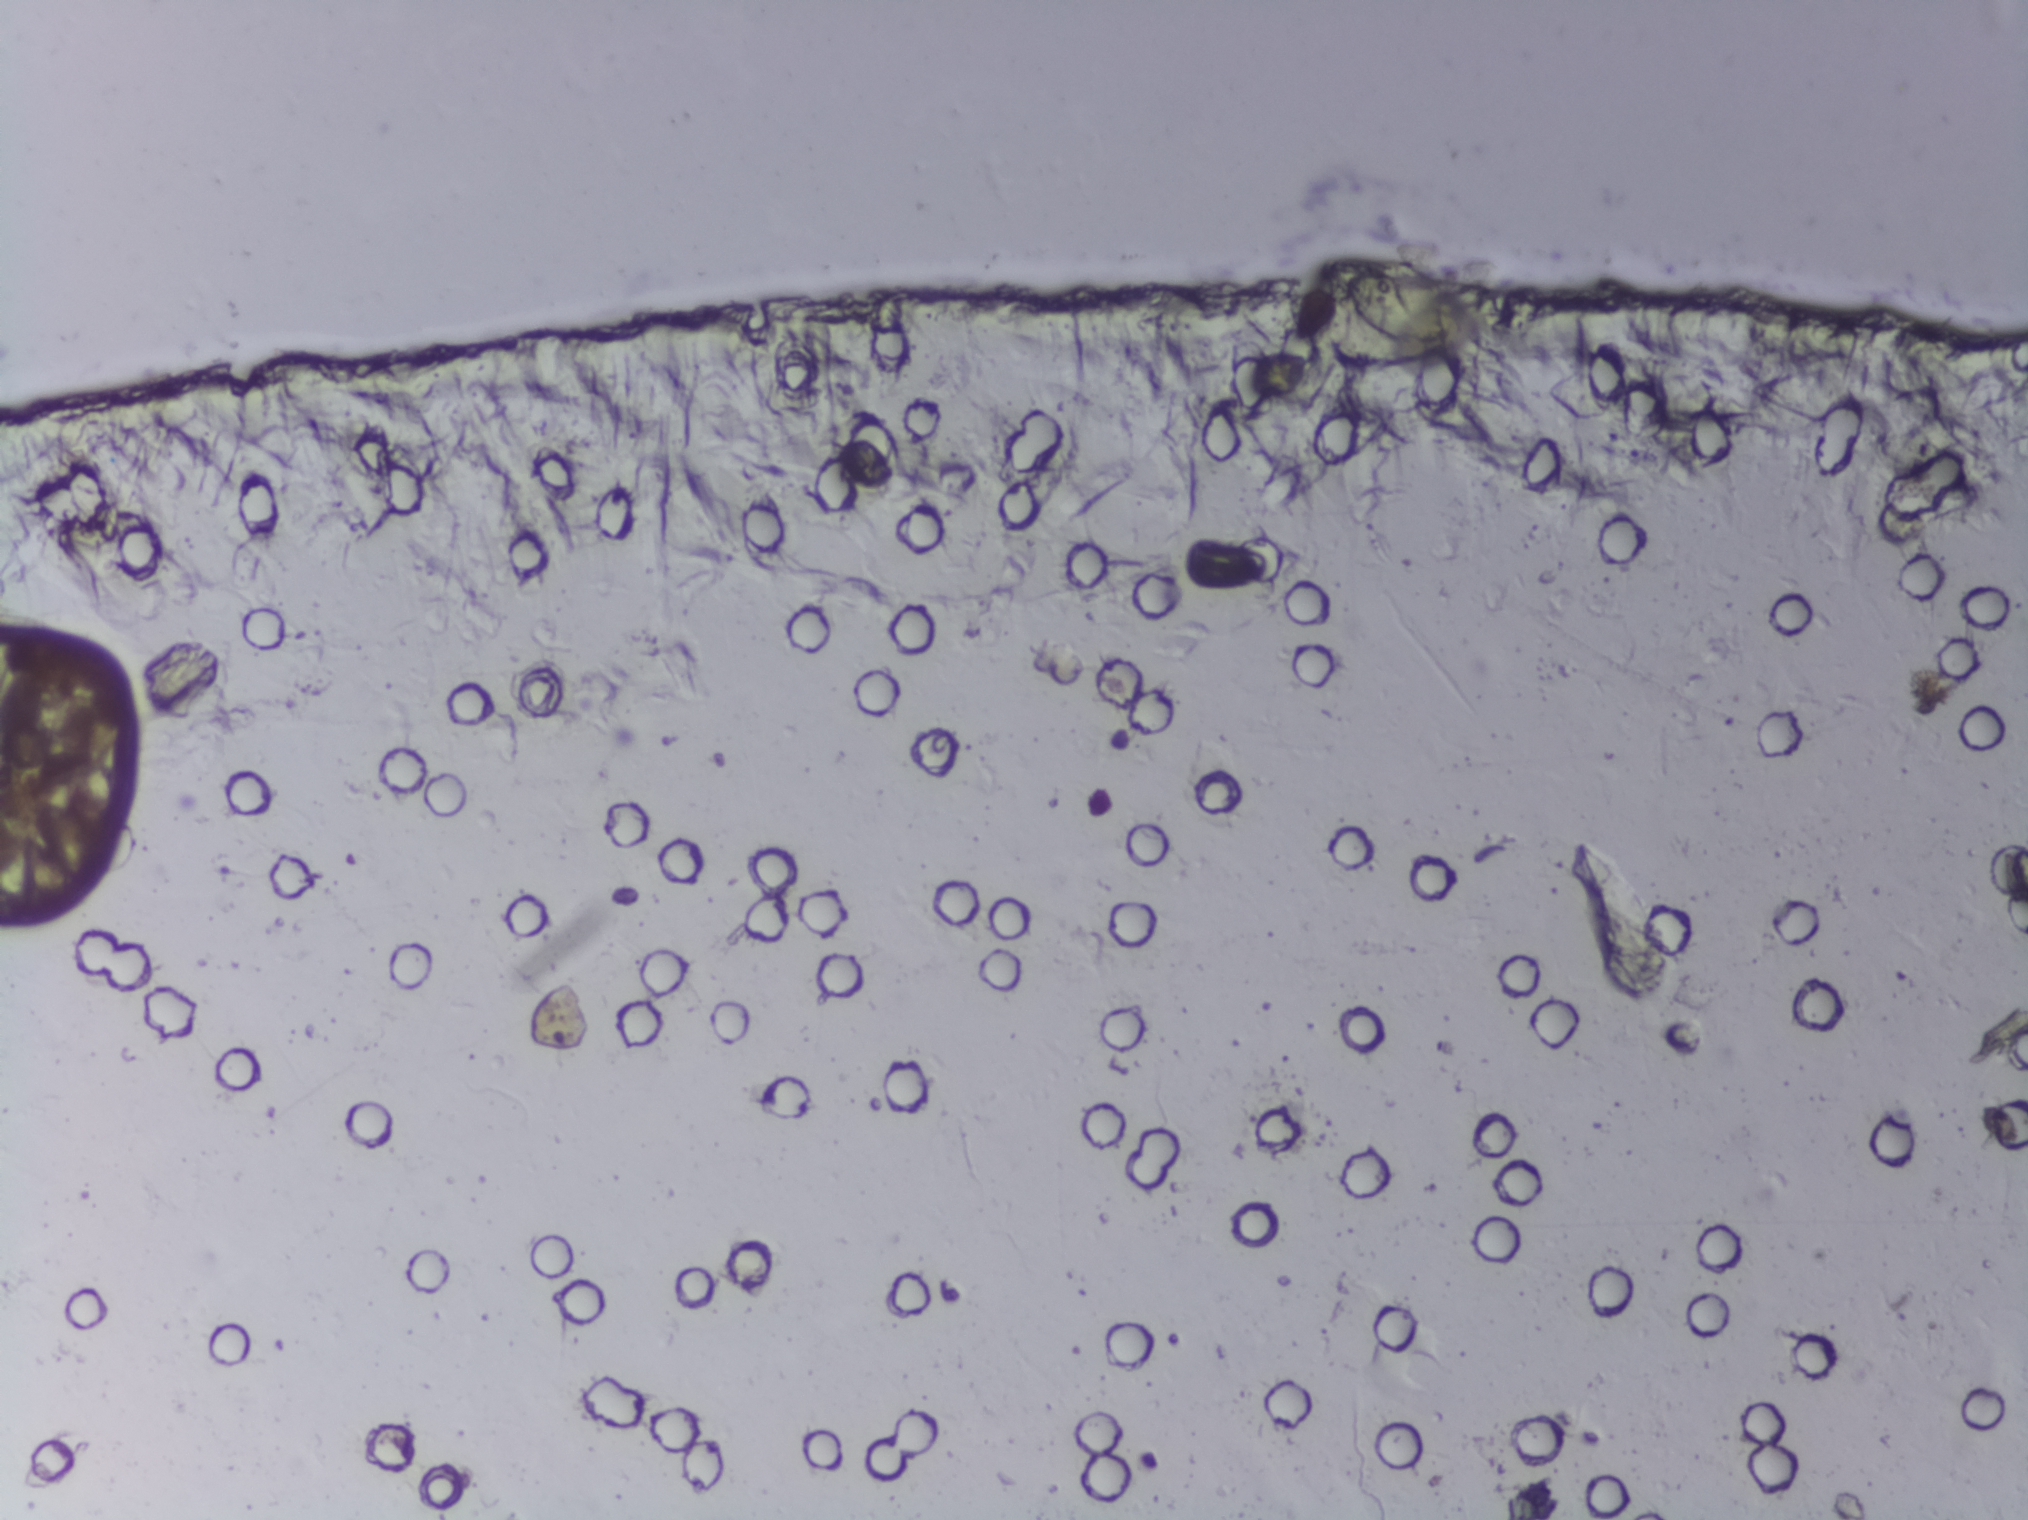
Urine filtration membrane under a 4× objective, photographed by an automated digital microscope. Field of view: about 1.5 mm wide and 1.1 mm high.
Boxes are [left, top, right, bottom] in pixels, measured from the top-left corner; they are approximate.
No area of this image was outlined as a Schistosoma egg.